One field of view of a urine filter membrane, 4× objective, 2028 × 1520 pixels. The field of view is about 1.5 mm × 1.1 mm.
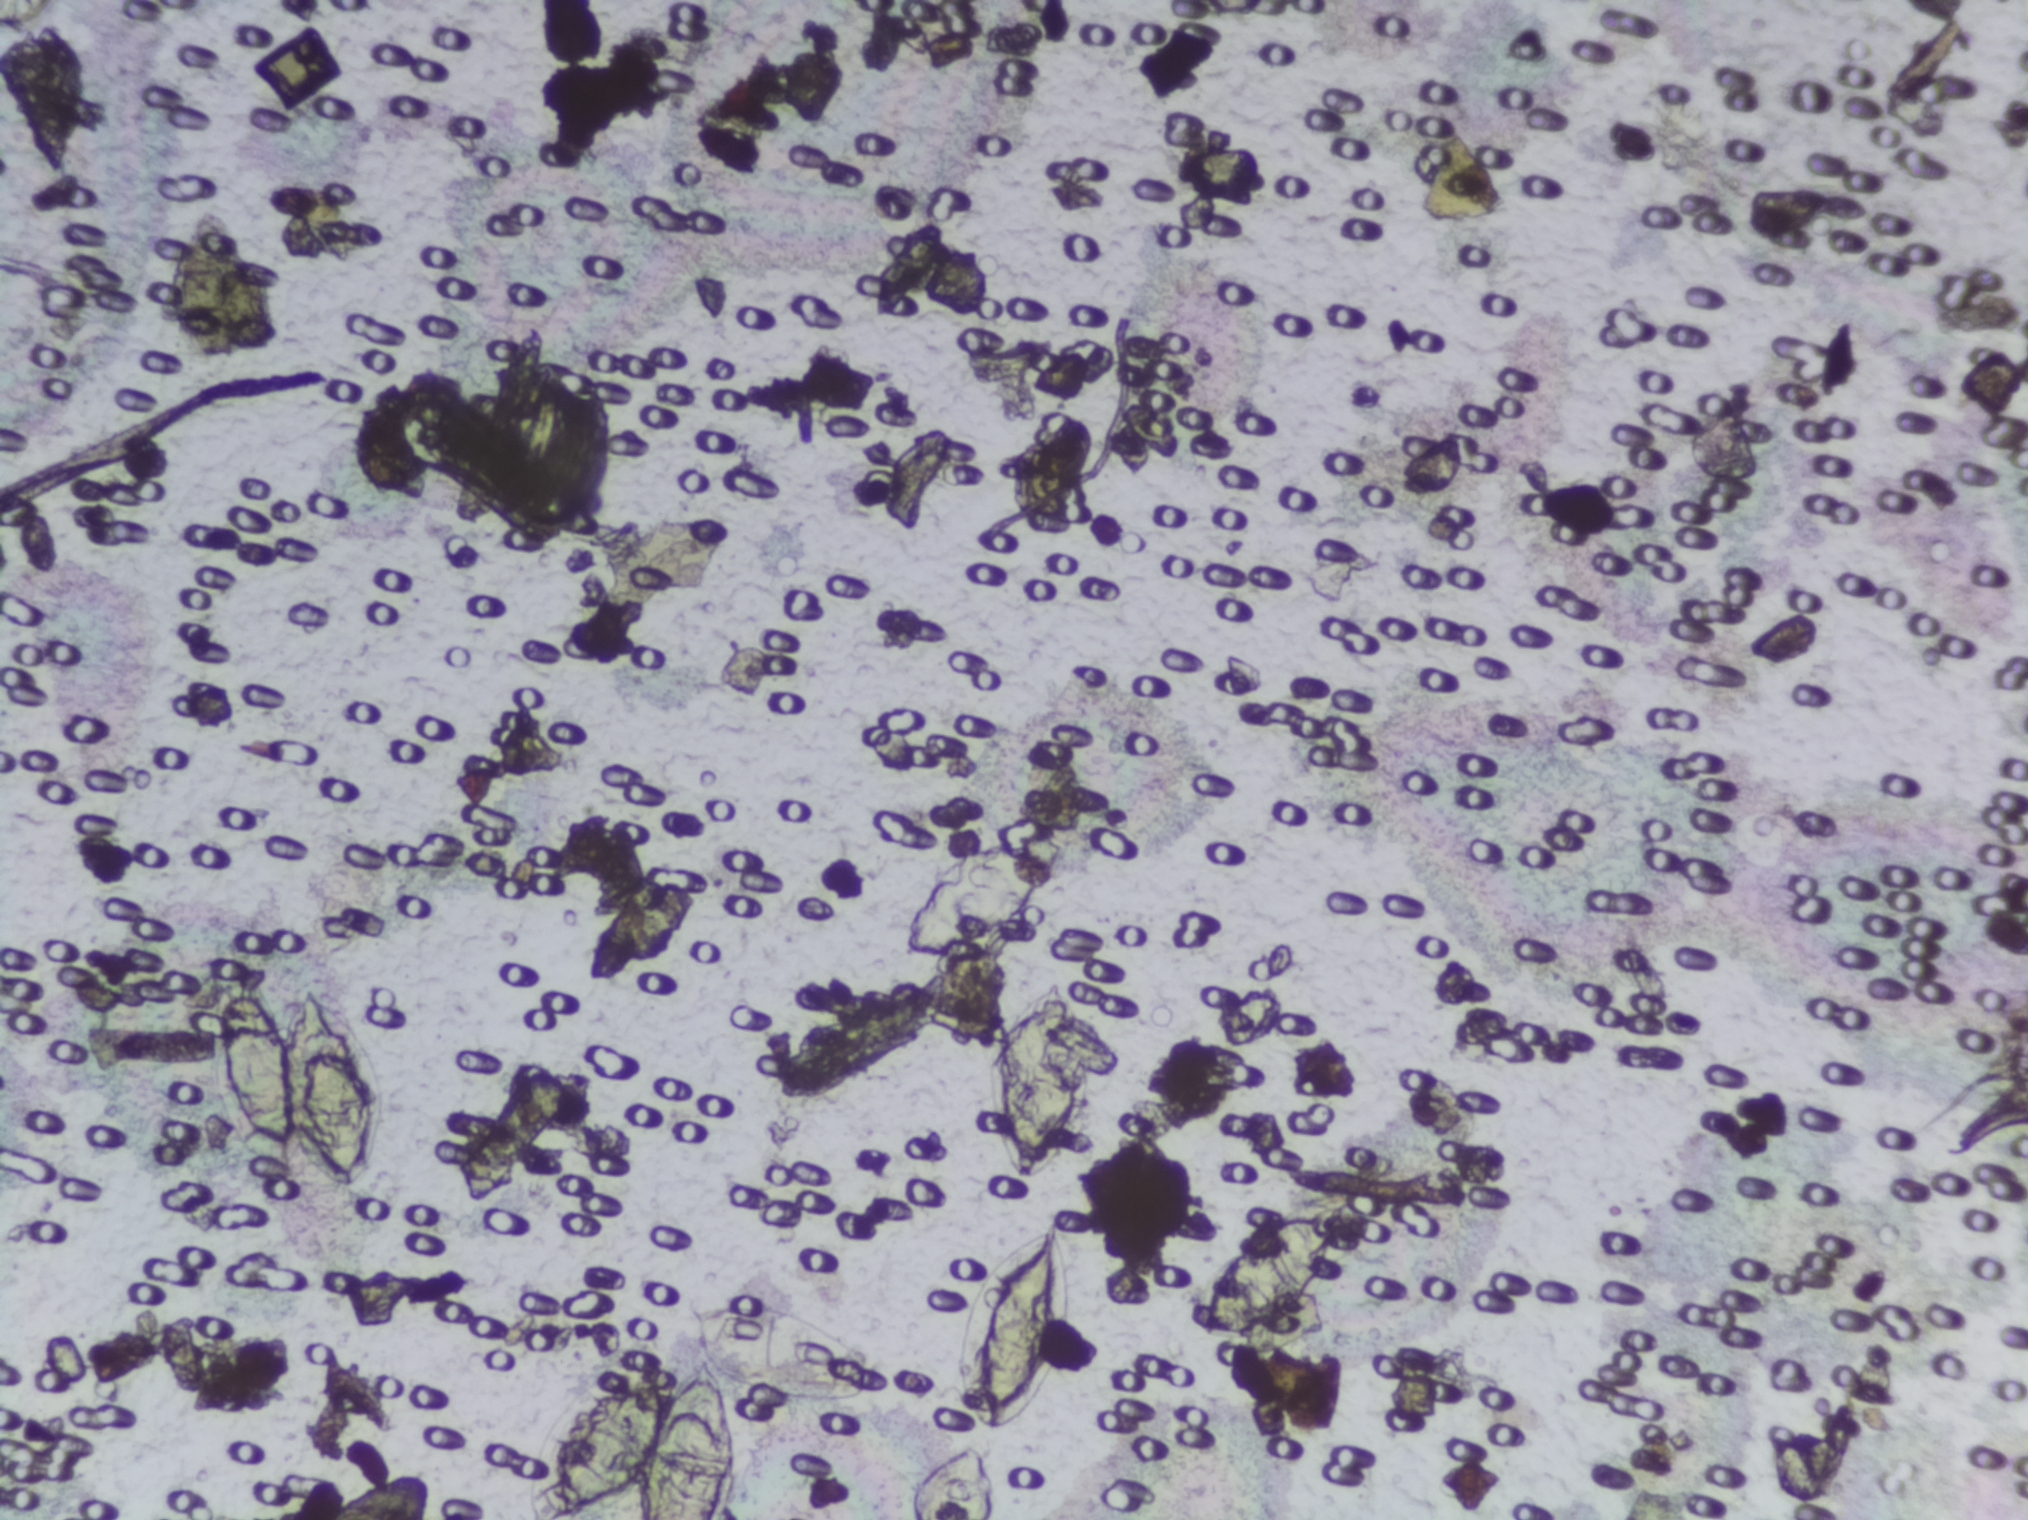
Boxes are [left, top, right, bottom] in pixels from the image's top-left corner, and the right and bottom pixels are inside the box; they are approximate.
{"schistosoma_egg_areas_xyxy_px": [[217, 968, 397, 1189], [521, 1345, 744, 1519], [683, 1291, 886, 1399], [897, 830, 1085, 972], [927, 1212, 1093, 1432], [988, 976, 1102, 1187], [1195, 1196, 1339, 1340]]} Area 2 reaches the bottom edge of the frame.
About 4.9% of the image's pixels are marked (the marked pixels themselves, not the boxes around them). An outlined area can hold more than one egg. A marked egg may occasionally be S. mansoni rather than S. haematobium.